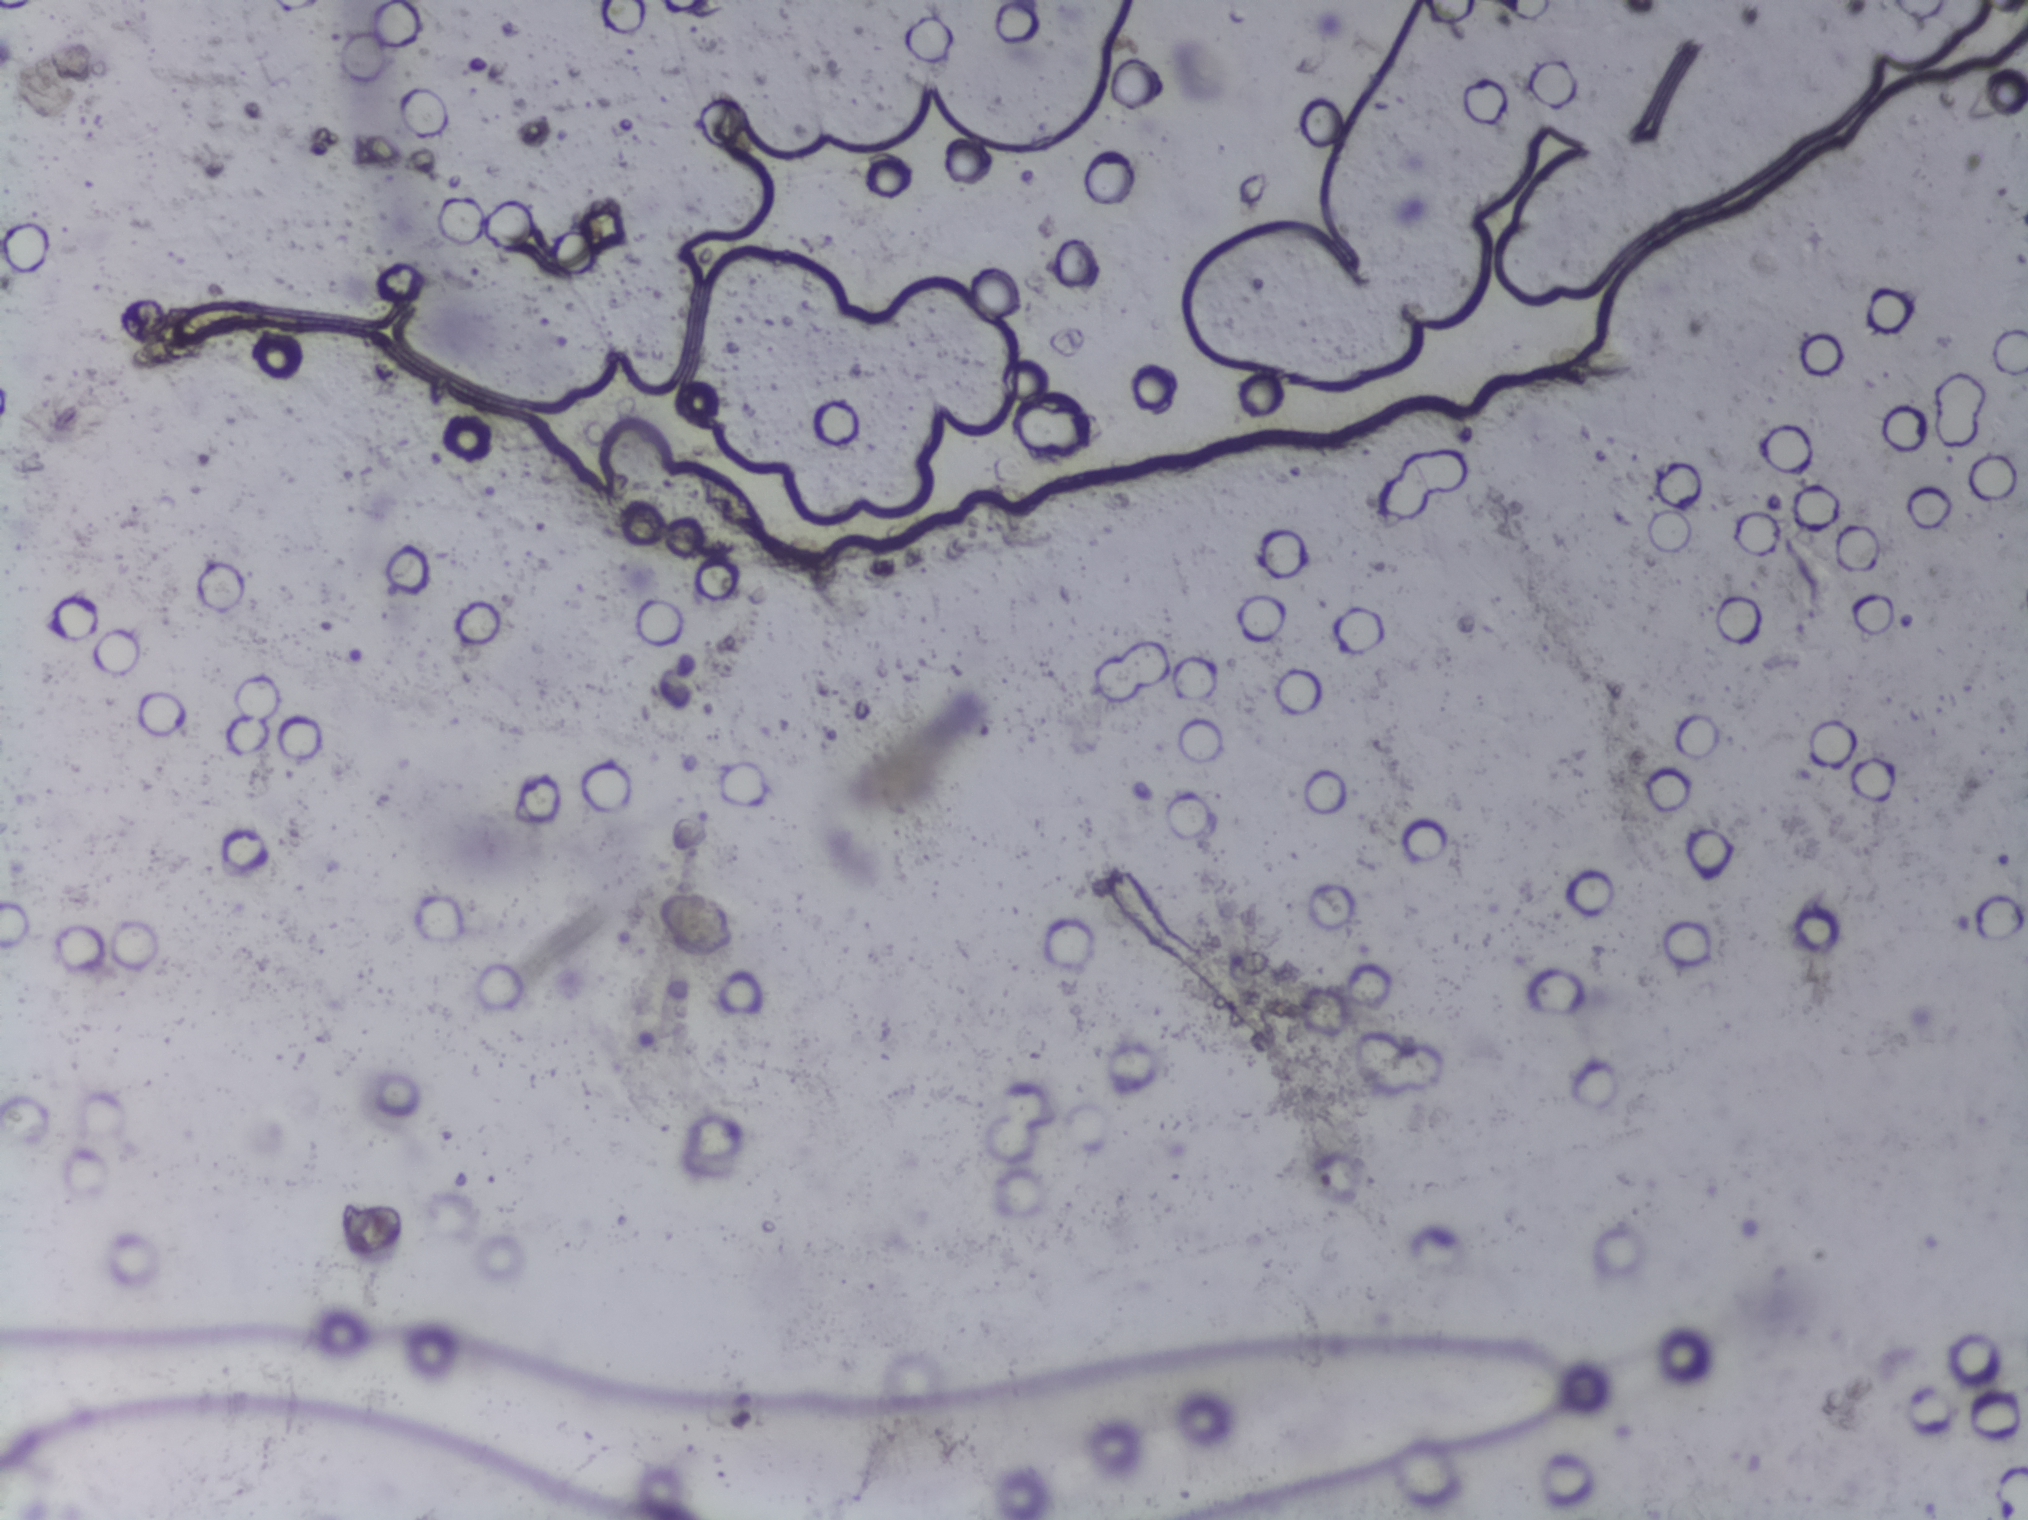
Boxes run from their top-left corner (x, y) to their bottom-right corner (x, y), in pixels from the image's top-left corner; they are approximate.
The expert annotation marks no Schistosoma egg in this field of view.
Microscope photograph (4× objective) of a membrane that a urine sample was filtered through. The field of view is about 1.5 mm × 1.1 mm.